One field of view of a urine filter membrane, 4× objective, 2028 × 1520 pixels.
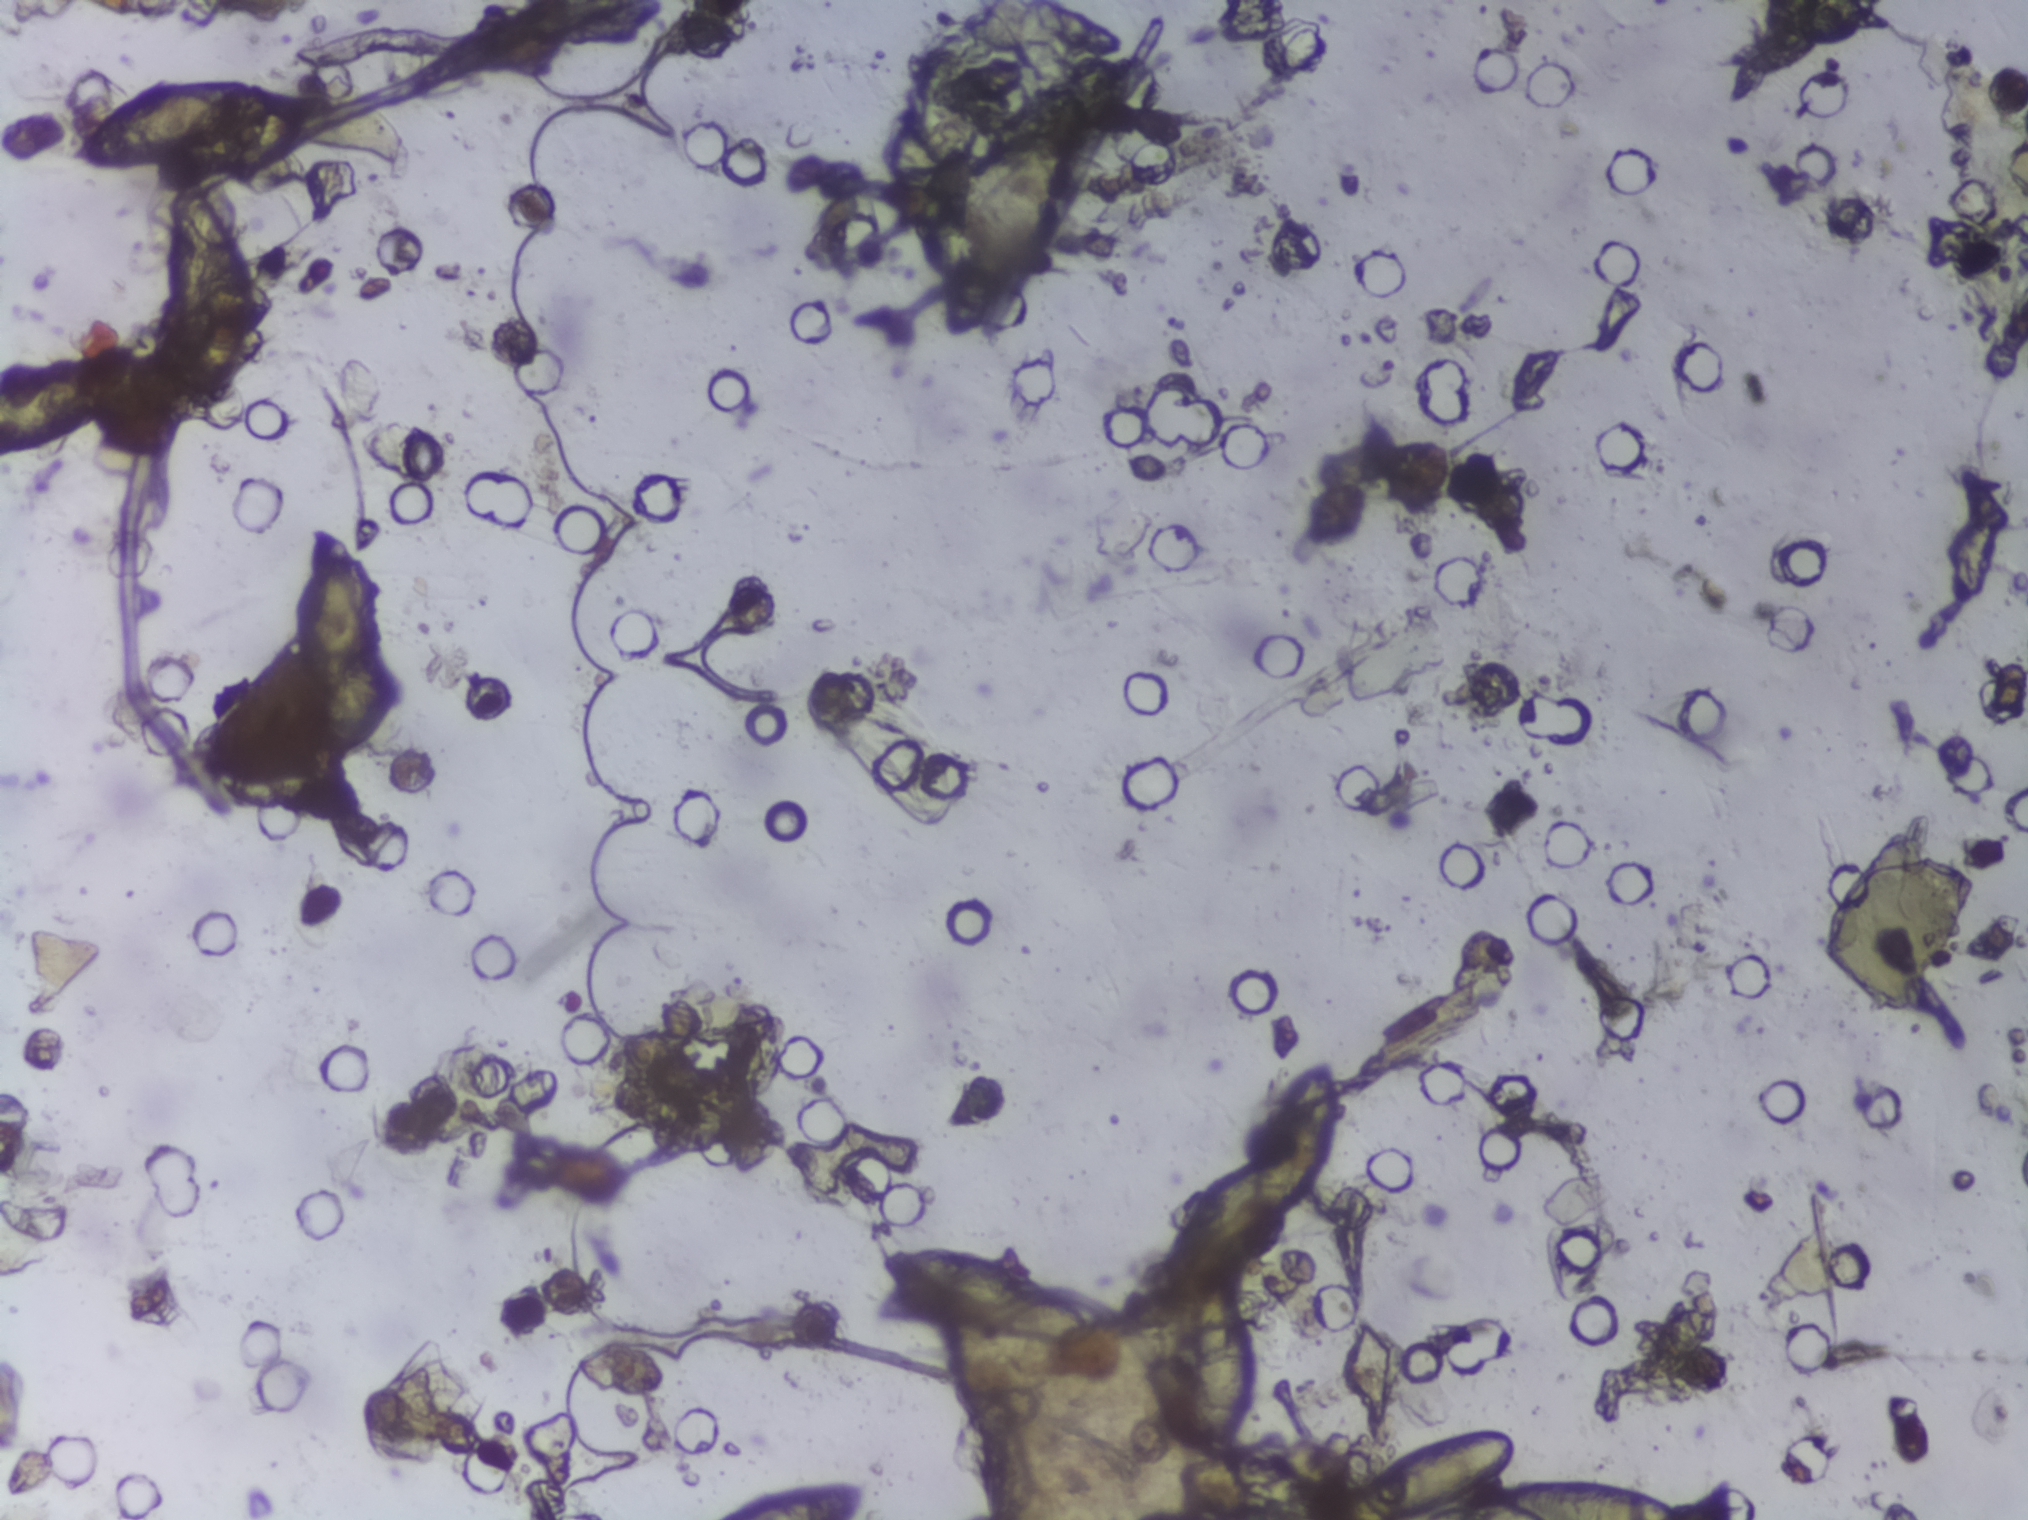
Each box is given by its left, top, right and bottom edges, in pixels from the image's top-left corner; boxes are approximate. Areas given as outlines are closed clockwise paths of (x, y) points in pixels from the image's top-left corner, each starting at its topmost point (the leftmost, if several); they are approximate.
Seven areas of this image are outlined as Schistosoma eggs, from left to right: box (left=0, top=346, right=125, bottom=458) (reaching the left edge of the frame); outline (190, 75), (300, 90), (322, 109), (320, 126), (292, 156), (198, 184), (237, 234), (256, 286), (235, 379), (206, 403), (186, 380), (169, 332), (172, 195), (182, 186), (159, 184), (148, 172), (150, 159), (113, 166), (60, 160), (65, 147), (121, 100), (125, 89); box (left=292, top=518, right=381, bottom=759); box (left=712, top=1474, right=882, bottom=1519) (reaching the bottom edge of the frame); box (left=870, top=1243, right=1084, bottom=1349); outline (1313, 1060), (1331, 1063), (1345, 1080), (1345, 1145), (1316, 1211), (1237, 1282), (1250, 1327), (1254, 1394), (1237, 1449), (1218, 1457), (1196, 1455), (1175, 1431), (1175, 1341), (1183, 1309), (1150, 1308), (1147, 1283), (1167, 1251), (1185, 1183), (1249, 1157), (1269, 1094), (1289, 1070); box (left=1334, top=1426, right=1685, bottom=1519) (reaching the bottom edge of the frame). The marked pixels themselves, not the boxes and the outlines around them, cover about 4.4% of the image. An outlined area can hold more than one egg.